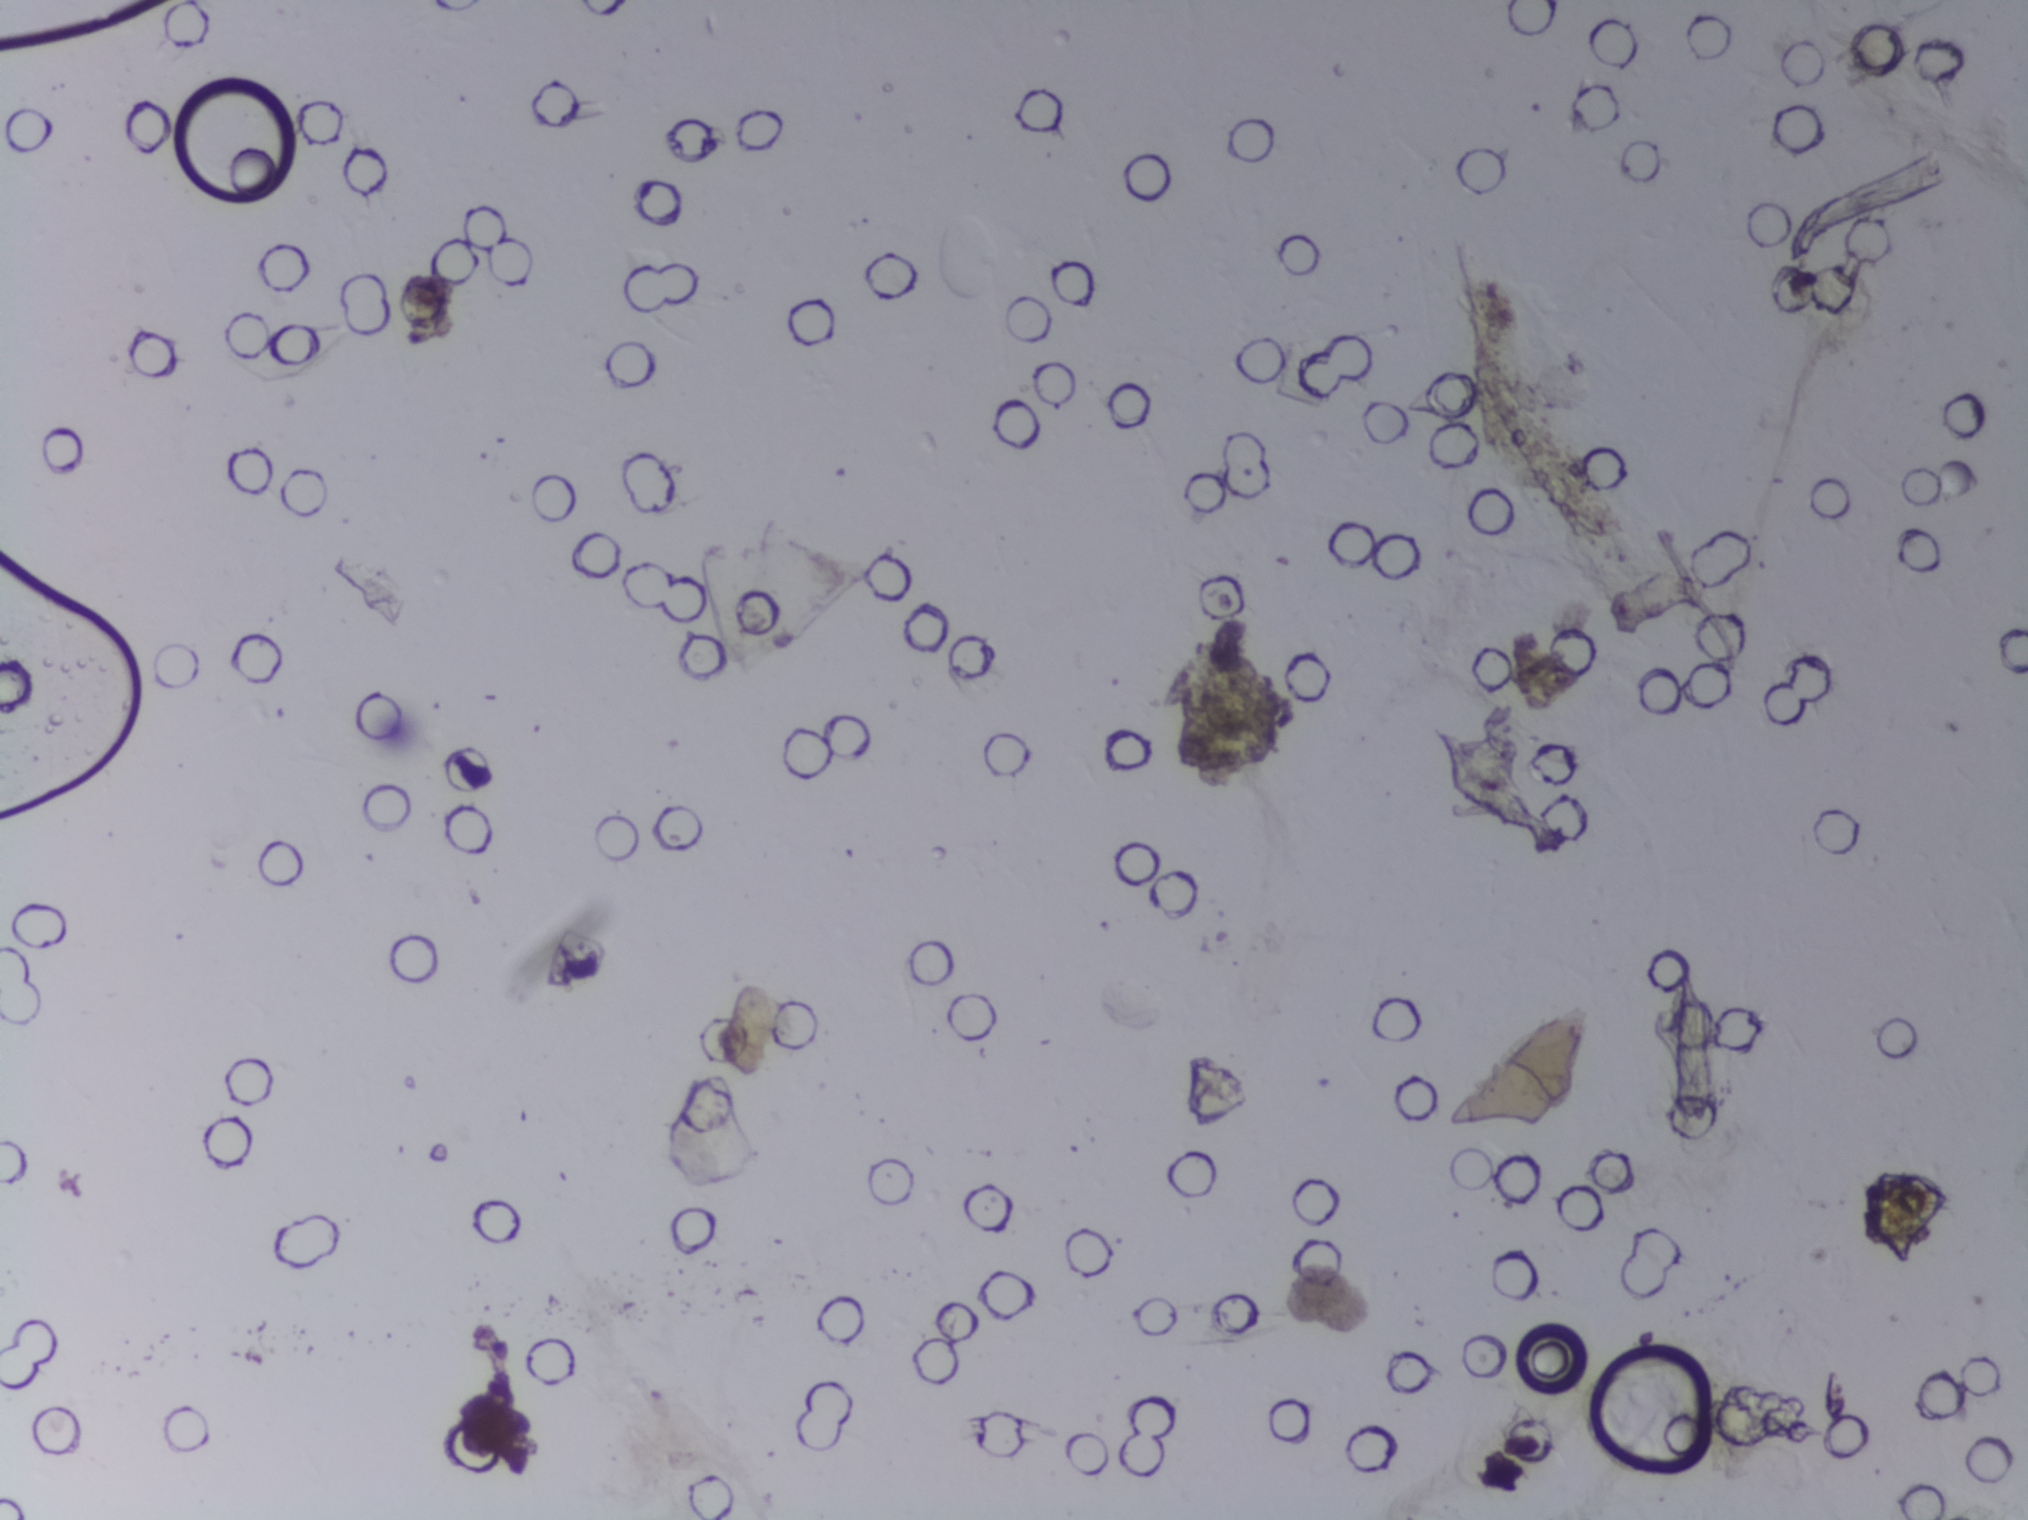
Microscope photograph (4× objective) of a membrane that a urine sample was filtered through.
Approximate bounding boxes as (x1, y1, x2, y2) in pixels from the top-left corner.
The expert annotation outlines no Schistosoma egg in this image.